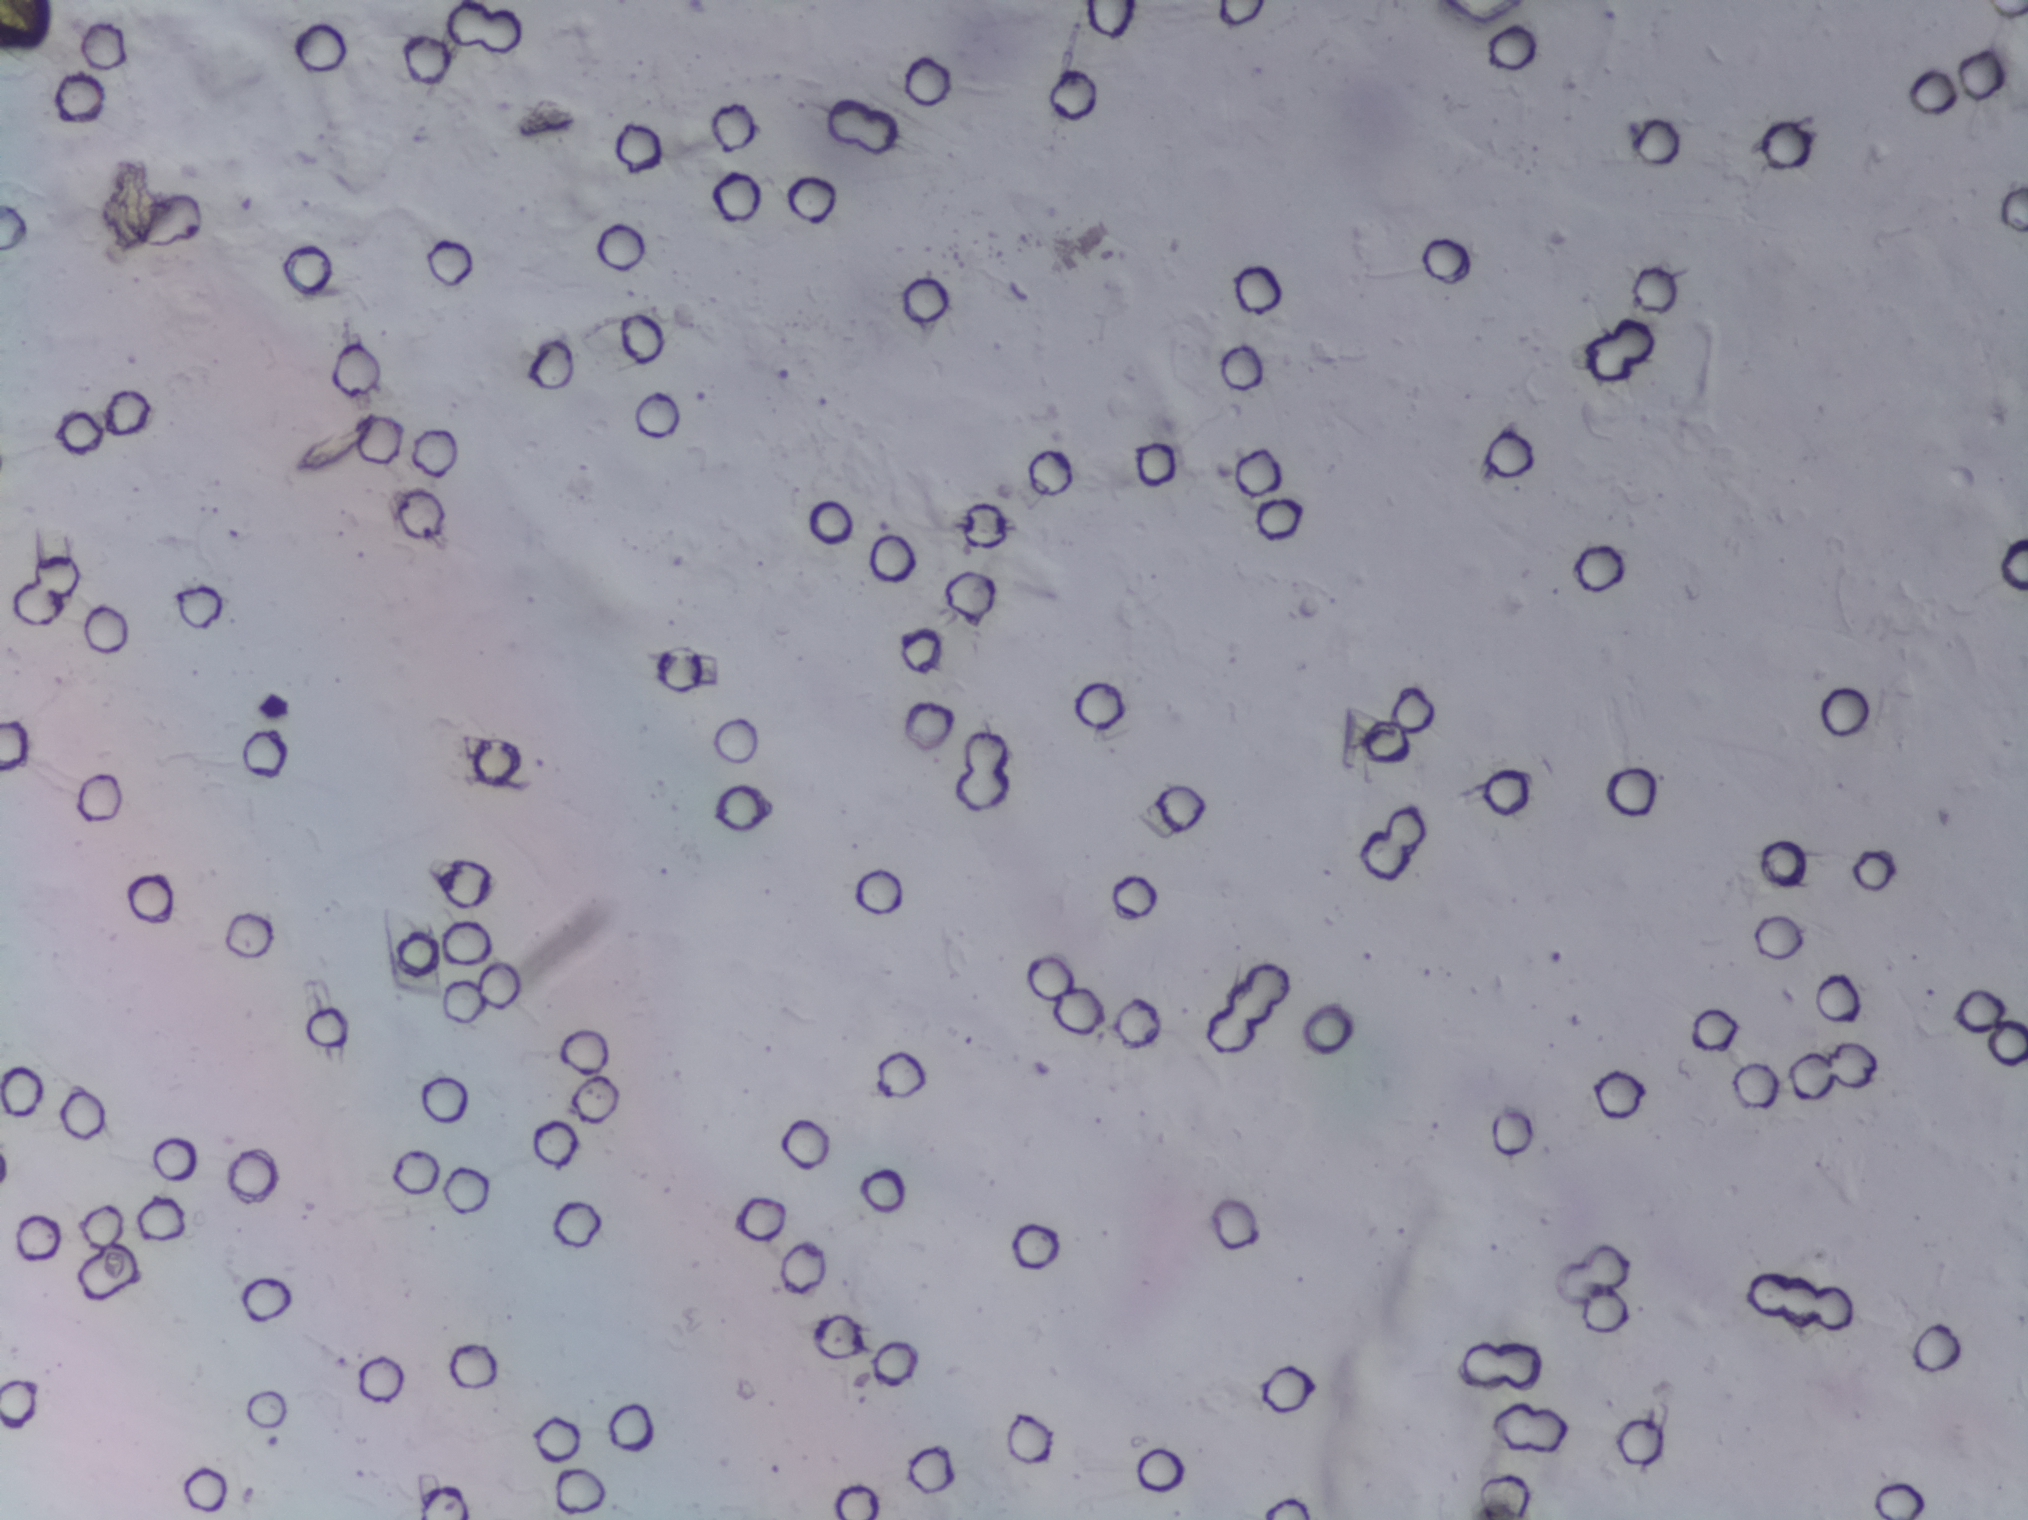
One field of view of a urine filter membrane, 4× objective, 2028 × 1520 pixels. Field of view: about 1.5 mm wide and 1.1 mm high.
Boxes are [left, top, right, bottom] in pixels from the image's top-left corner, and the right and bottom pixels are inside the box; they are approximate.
Schistosoma eggs: none outlined.